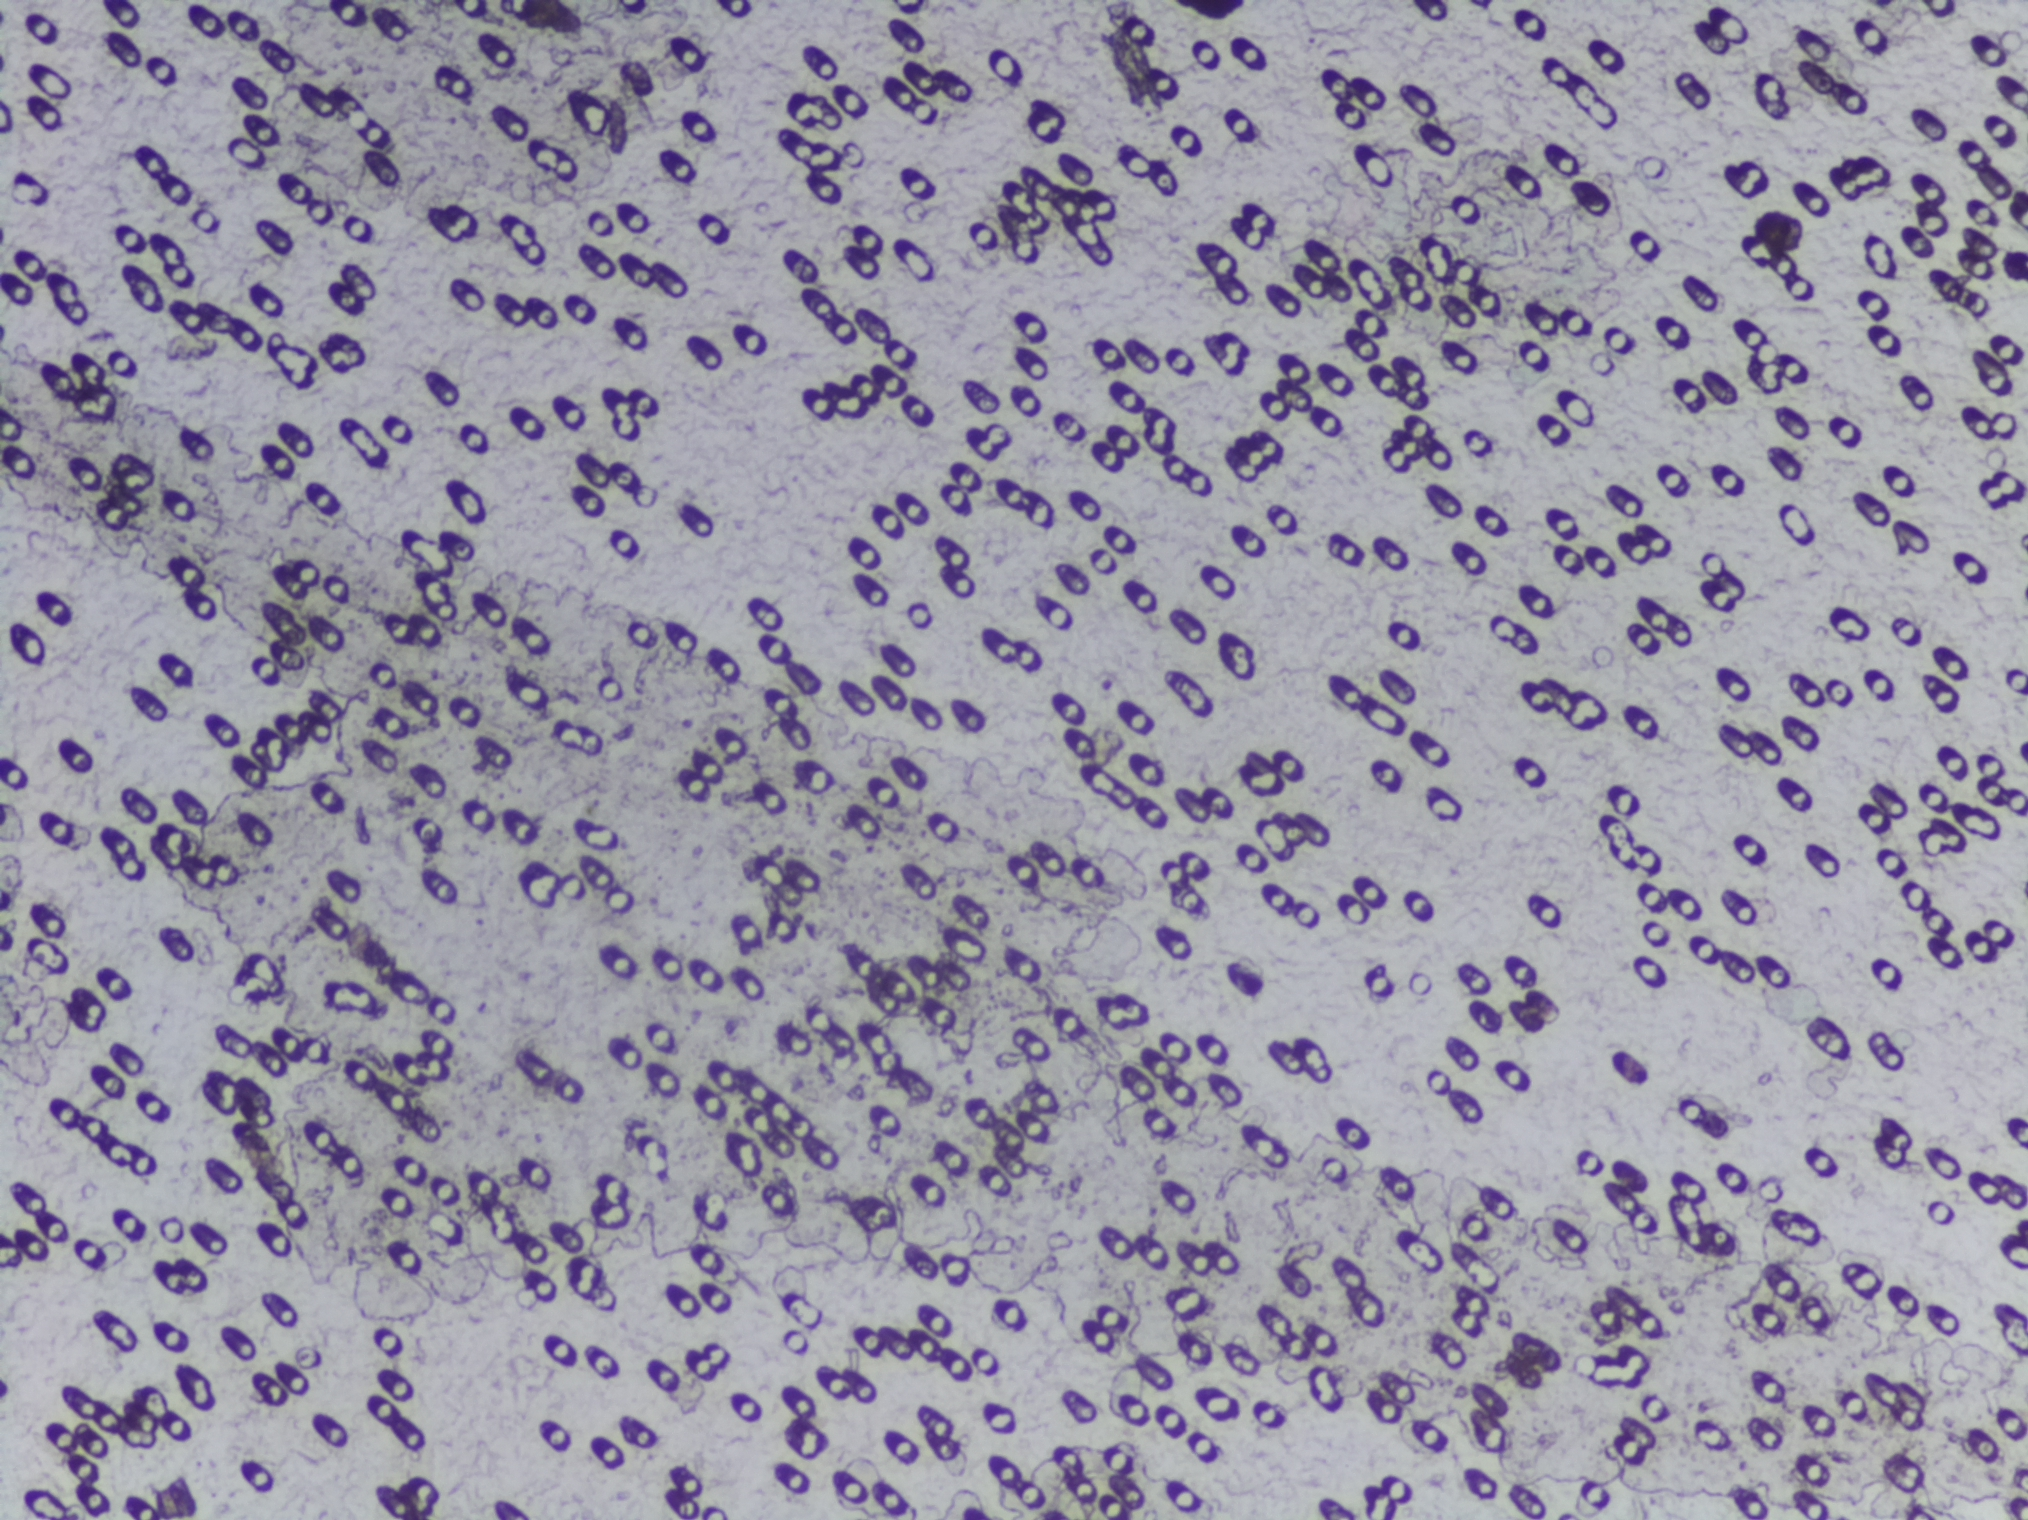
Photograph from an automated digital microscope: urine filter membrane, 4× objective.
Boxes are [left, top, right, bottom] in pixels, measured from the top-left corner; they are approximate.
Schistosoma eggs: none outlined.